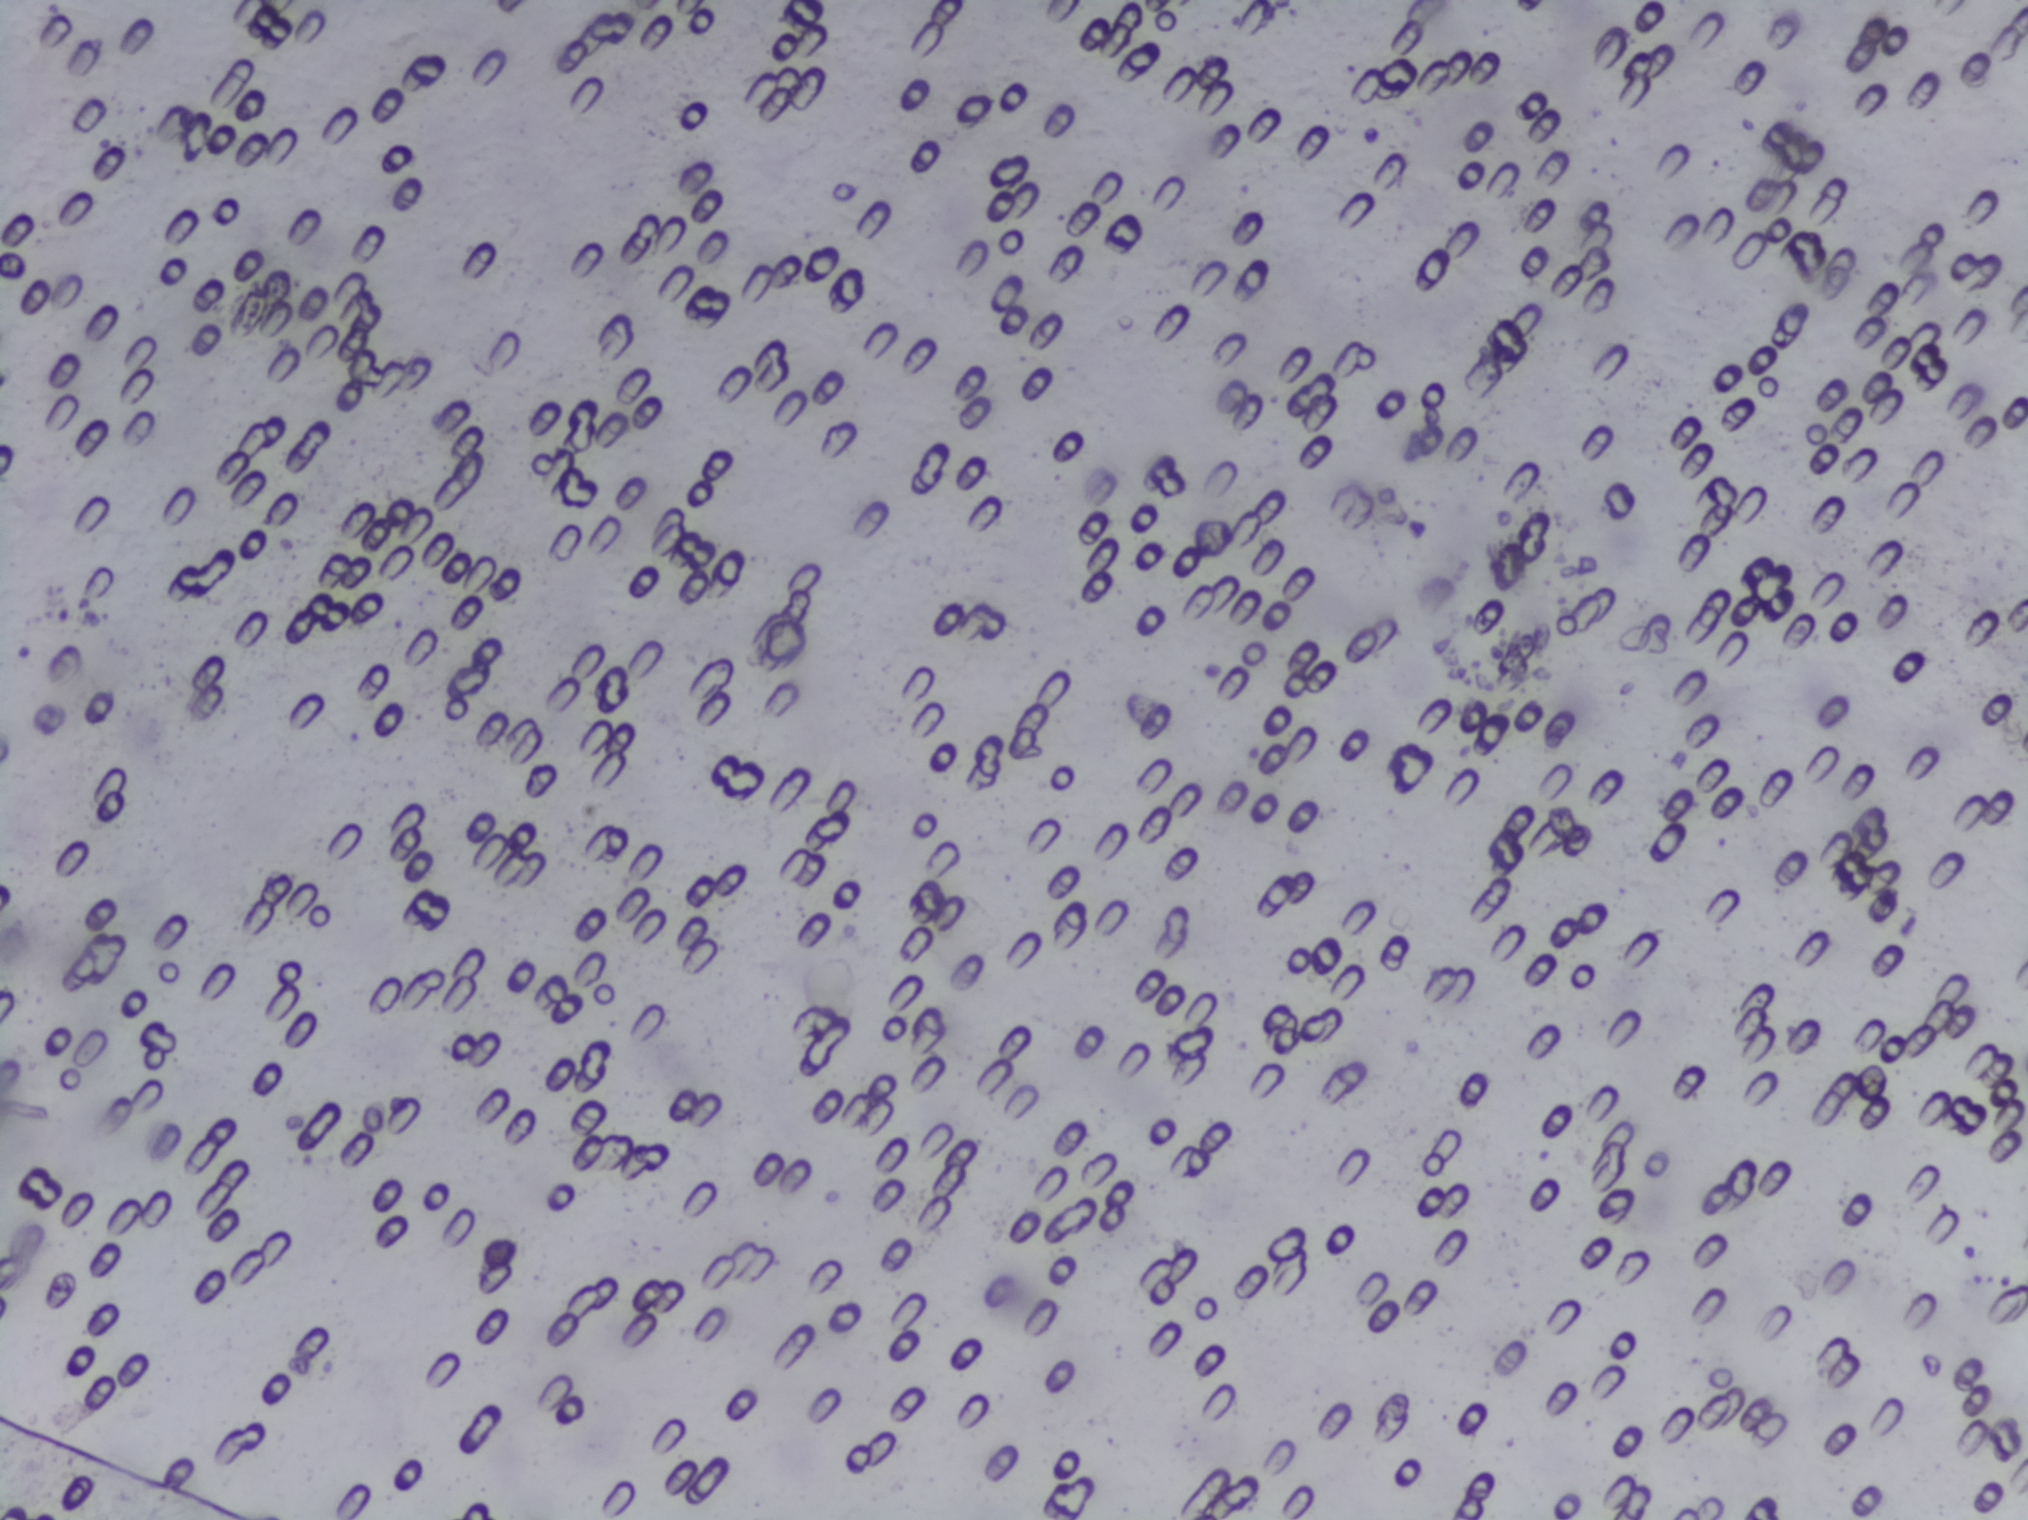
Urine filtration membrane under a 4× objective, photographed by an automated digital microscope.
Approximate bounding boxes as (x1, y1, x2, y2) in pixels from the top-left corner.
The expert annotation outlines no Schistosoma egg in this image.